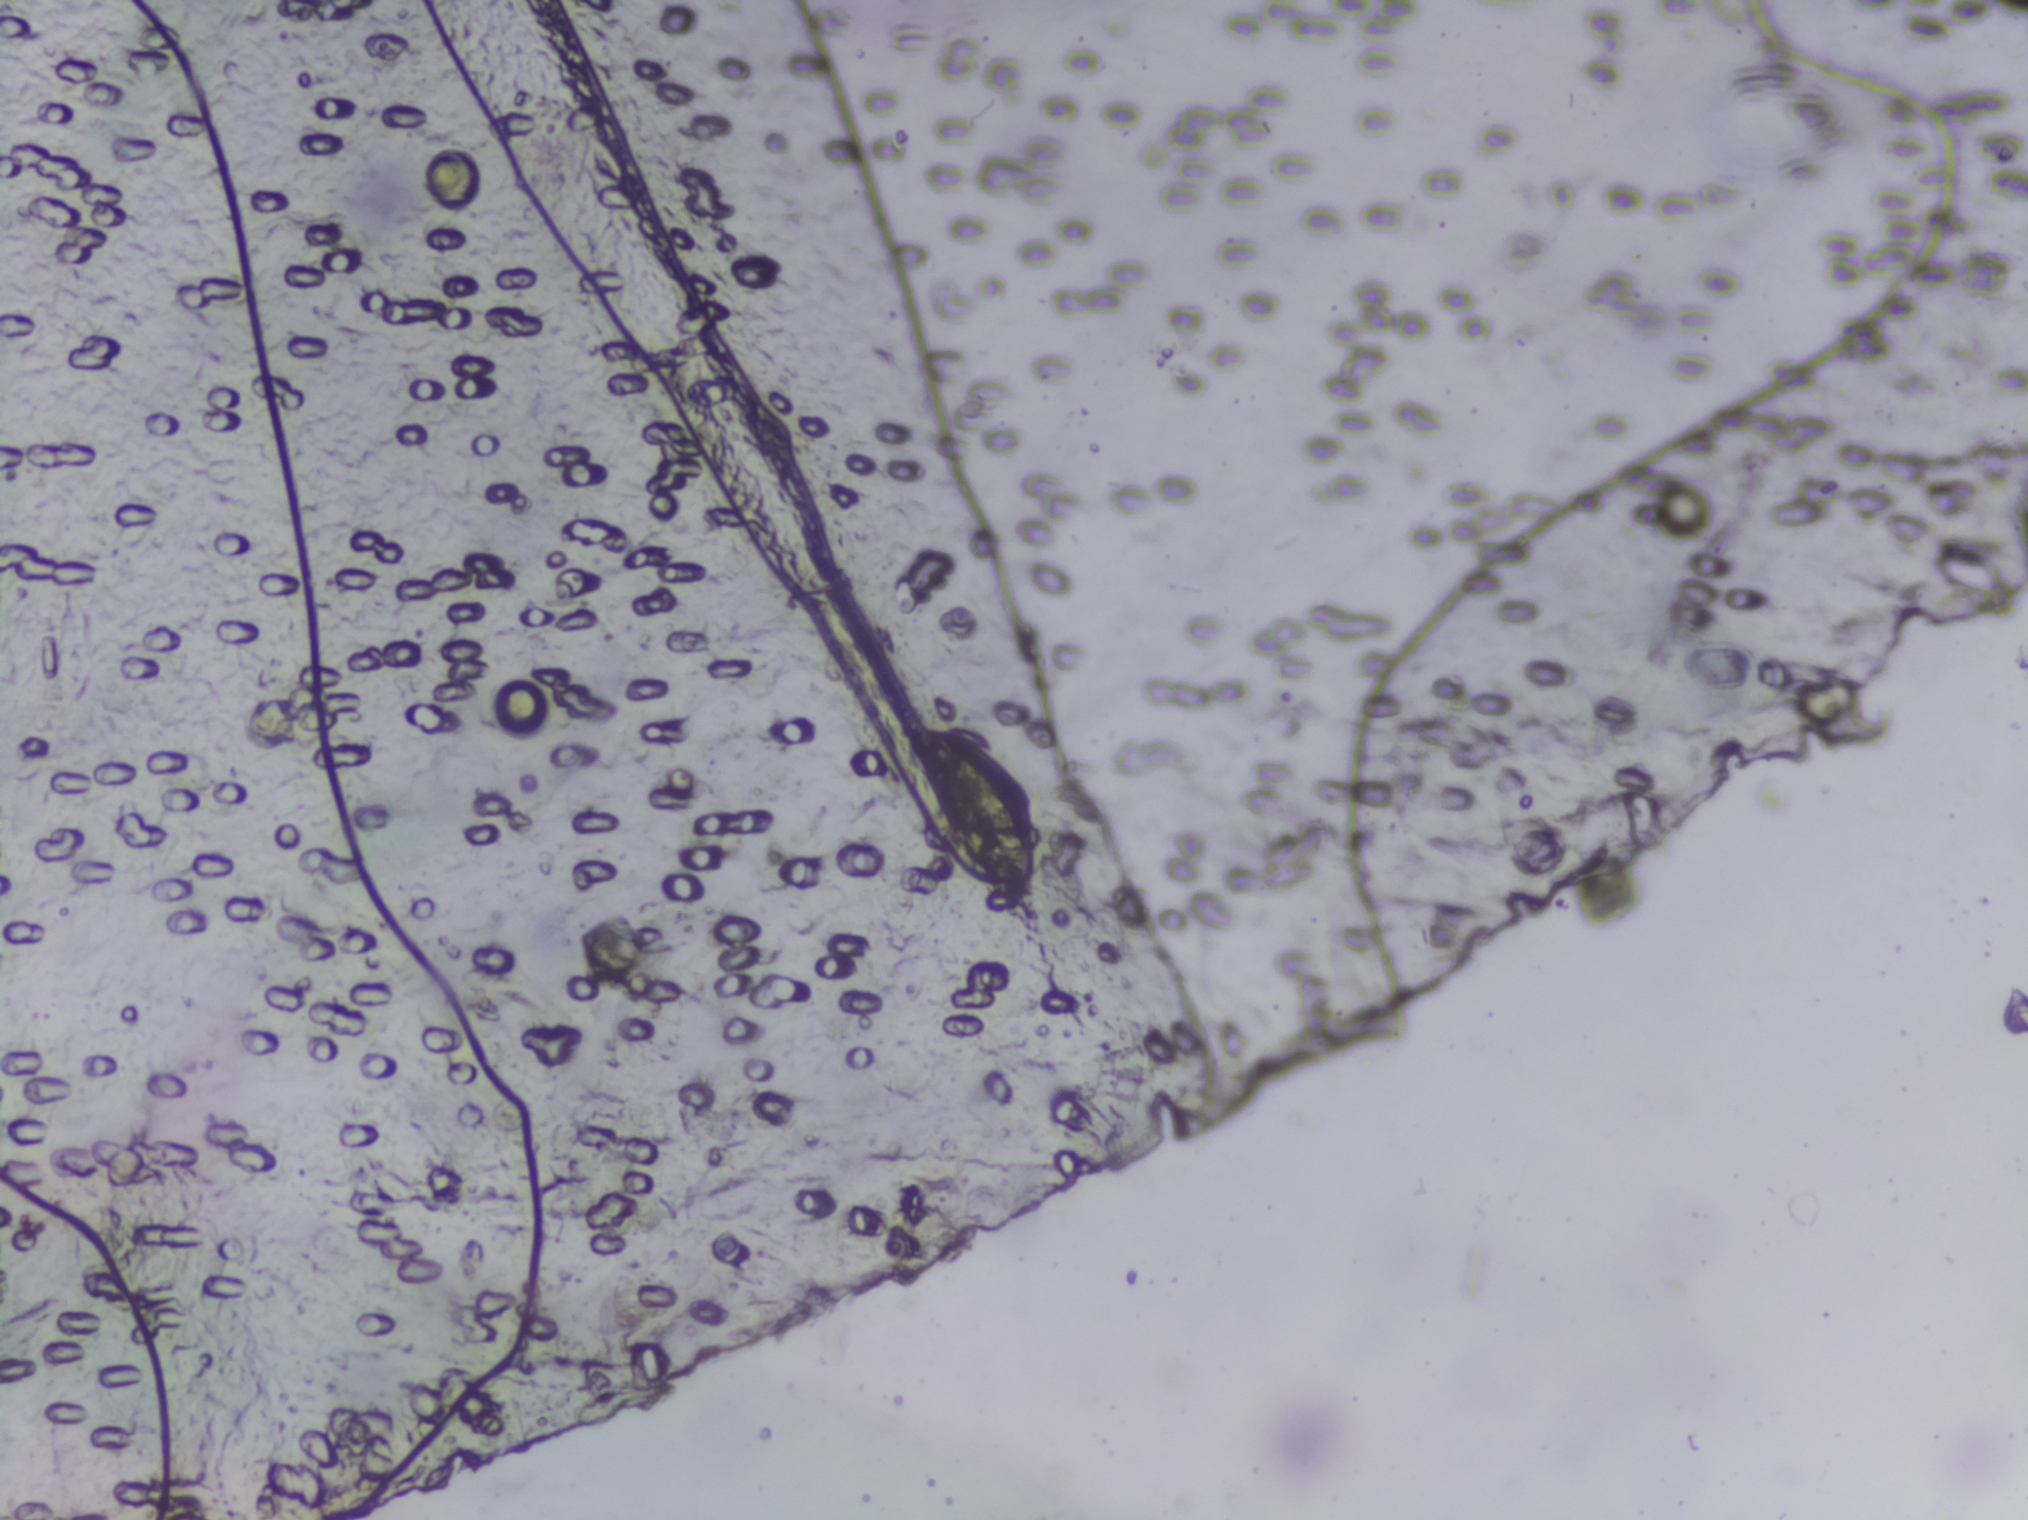
Photograph from an automated digital microscope: urine filter membrane, 4× objective. The field of view is about 1.5 mm × 1.1 mm.
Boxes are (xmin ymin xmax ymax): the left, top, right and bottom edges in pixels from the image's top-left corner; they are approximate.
Schistosoma eggs are outlined in the expert annotation at (xmin=926 ymin=727 xmax=1042 ymax=889). The marked pixels themselves, not the box around them, cover about 0.4% of the image. An outlined area can hold more than one egg. Any one outlined egg may, rarely, be S. mansoni rather than S. haematobium.